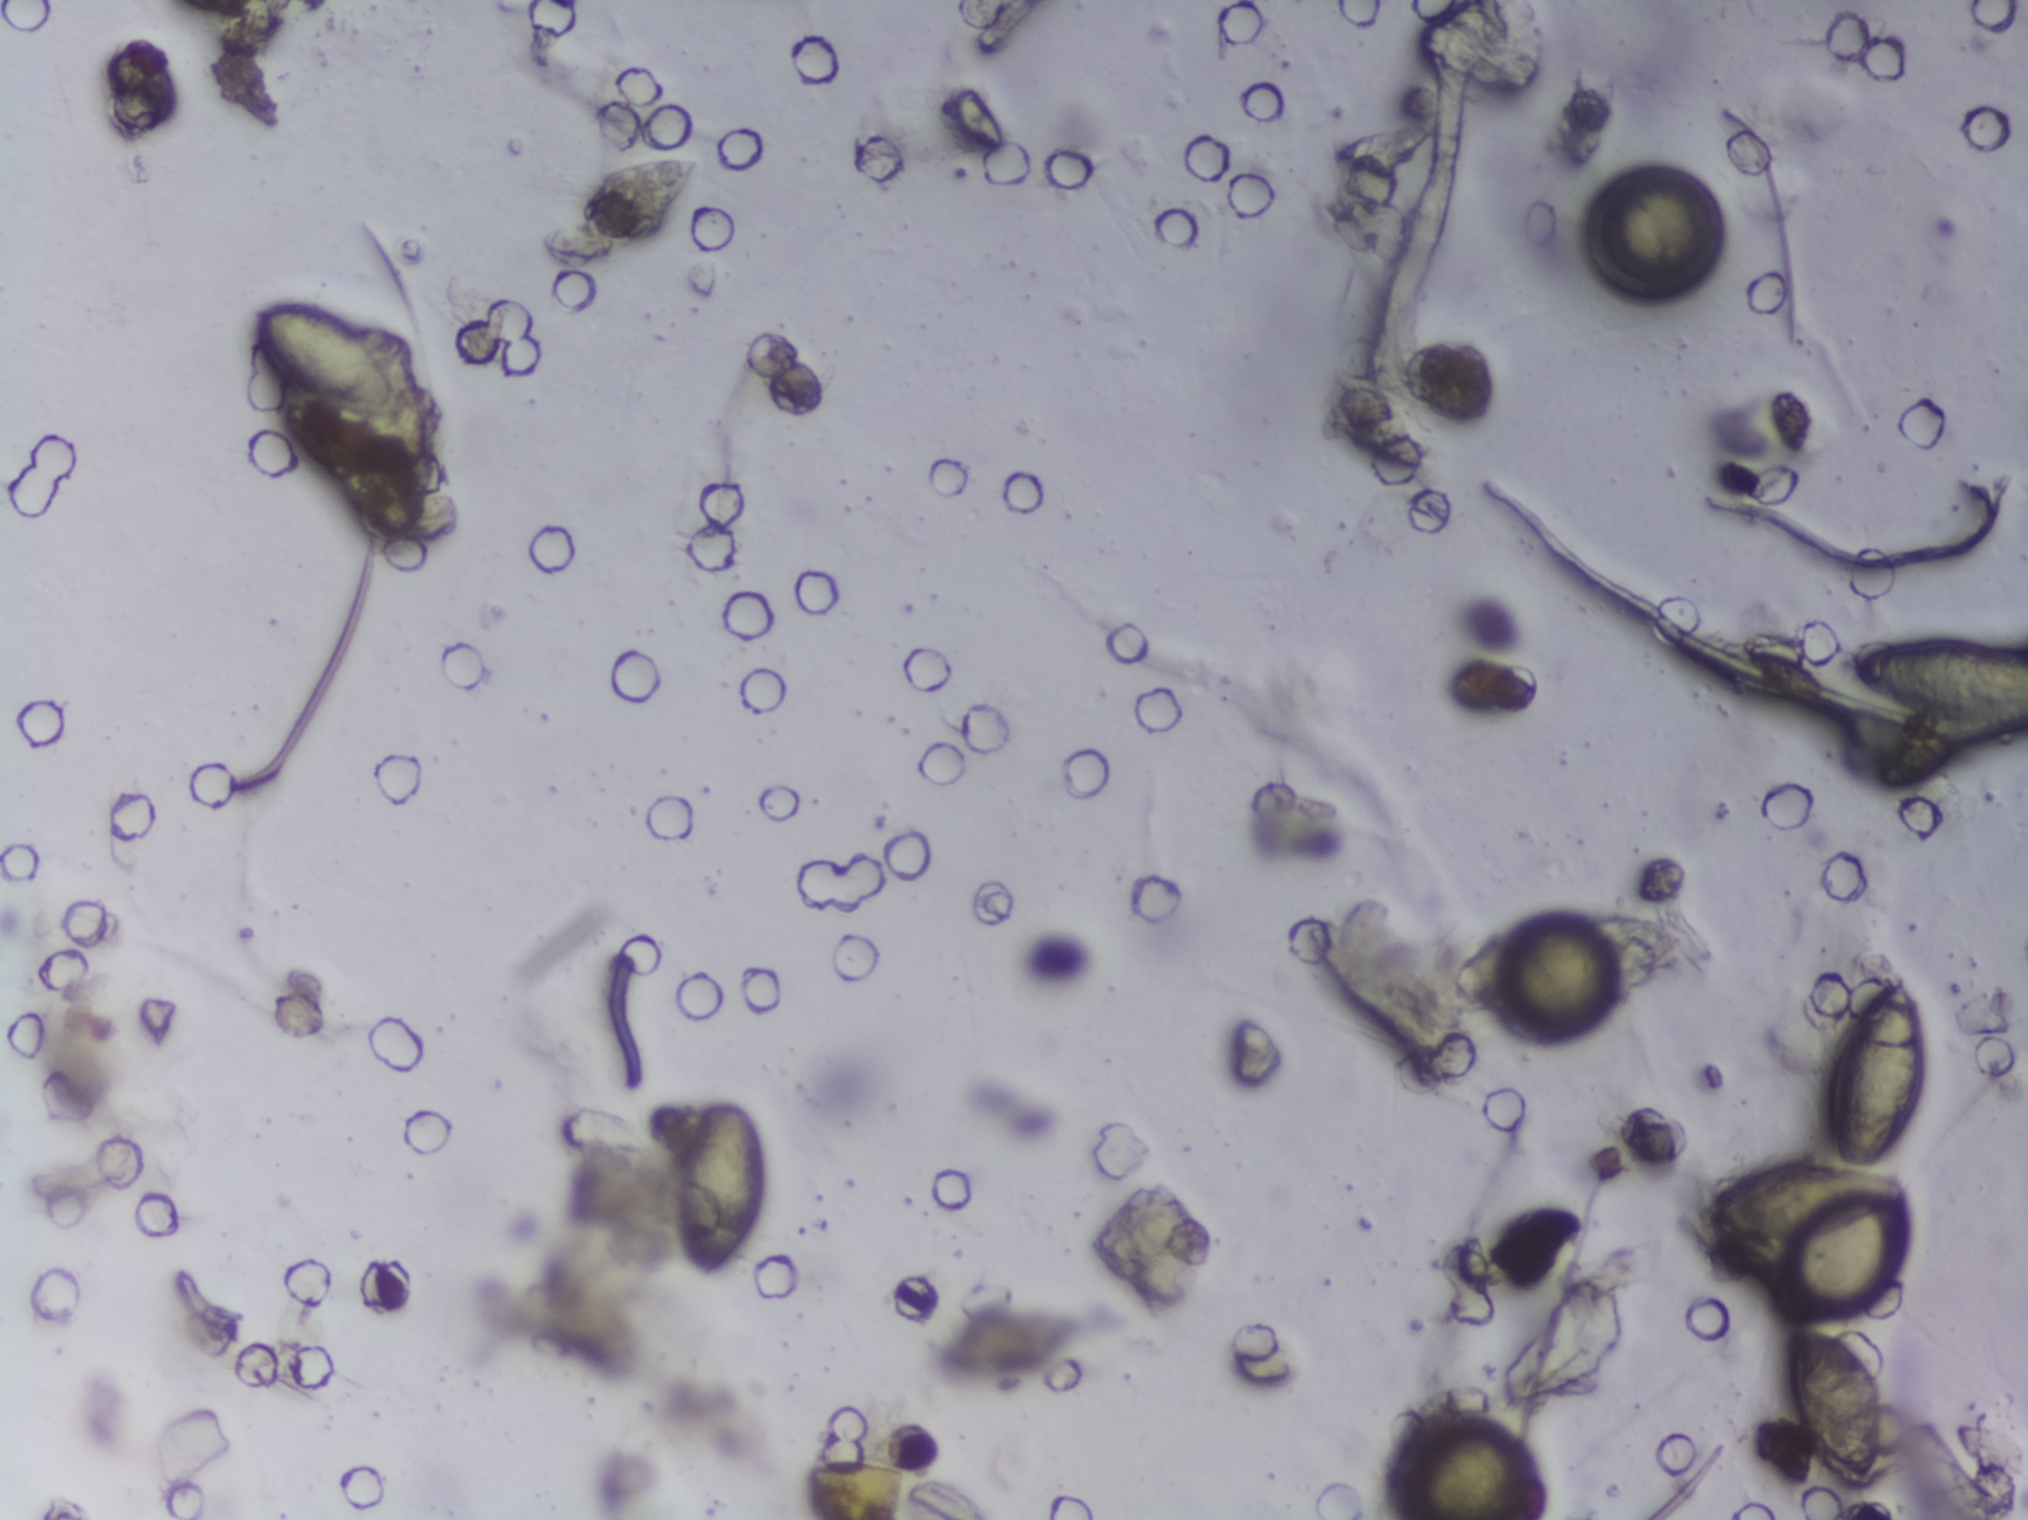
Urine filtration membrane under a 4× objective, photographed by an automated digital microscope. The image covers about 1.5 × 1.1 mm of the membrane.
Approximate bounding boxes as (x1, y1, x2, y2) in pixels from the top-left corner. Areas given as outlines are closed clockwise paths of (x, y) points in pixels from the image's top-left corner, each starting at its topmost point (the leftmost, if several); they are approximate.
Schistosoma eggs, outlined areas: box (247, 299, 405, 420); box (536, 149, 709, 278); box (666, 1093, 769, 1288); box (1436, 905, 1689, 1022); outline (1893, 965), (1908, 972), (1928, 1014), (1928, 1097), (1921, 1128), (1900, 1159), (1917, 1169), (1920, 1194), (1909, 1210), (1907, 1247), (1896, 1276), (1847, 1325), (1891, 1375), (1892, 1448), (1879, 1484), (1845, 1488), (1821, 1476), (1782, 1412), (1771, 1288), (1787, 1251), (1729, 1250), (1705, 1241), (1690, 1231), (1688, 1211), (1743, 1157), (1818, 1146), (1820, 1058), (1826, 1062), (1839, 1020) (a cluster of eggs); box (1840, 630, 2027, 743) (reaching the right edge of the frame). The marked pixels themselves, not the boxes and the outline around them, cover about 4.6% of the image. A single outlined area may contain several eggs.